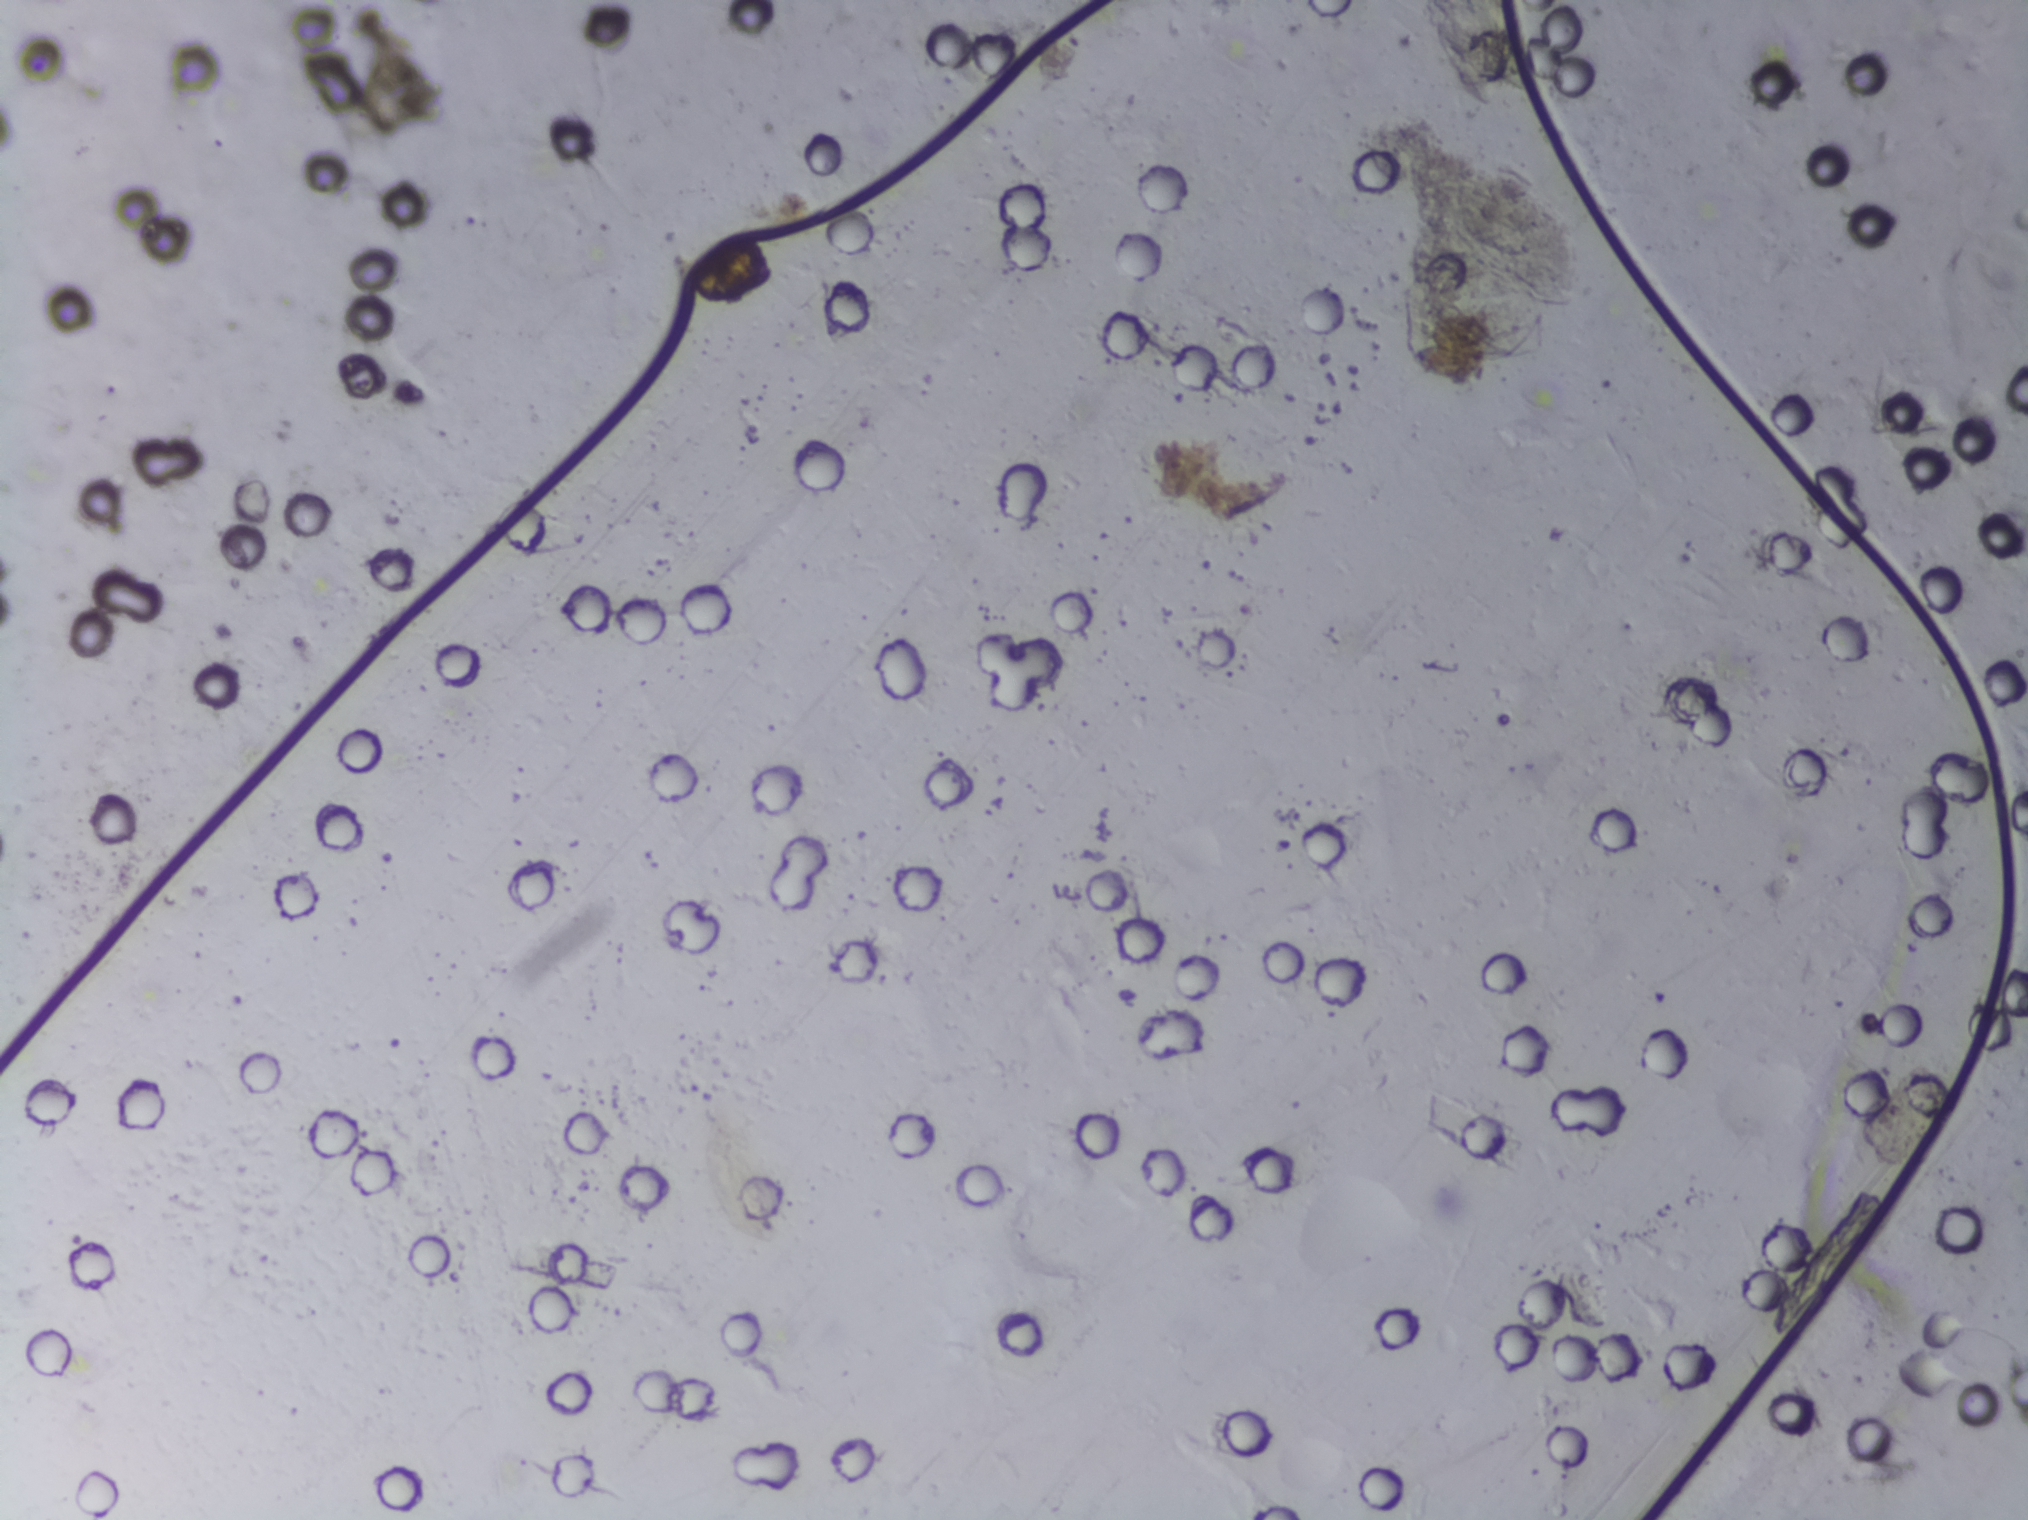
Urine filtration membrane under a 4× objective, photographed by an automated digital microscope.
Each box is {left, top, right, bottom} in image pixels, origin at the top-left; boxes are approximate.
The expert annotation outlines no Schistosoma egg in this image.